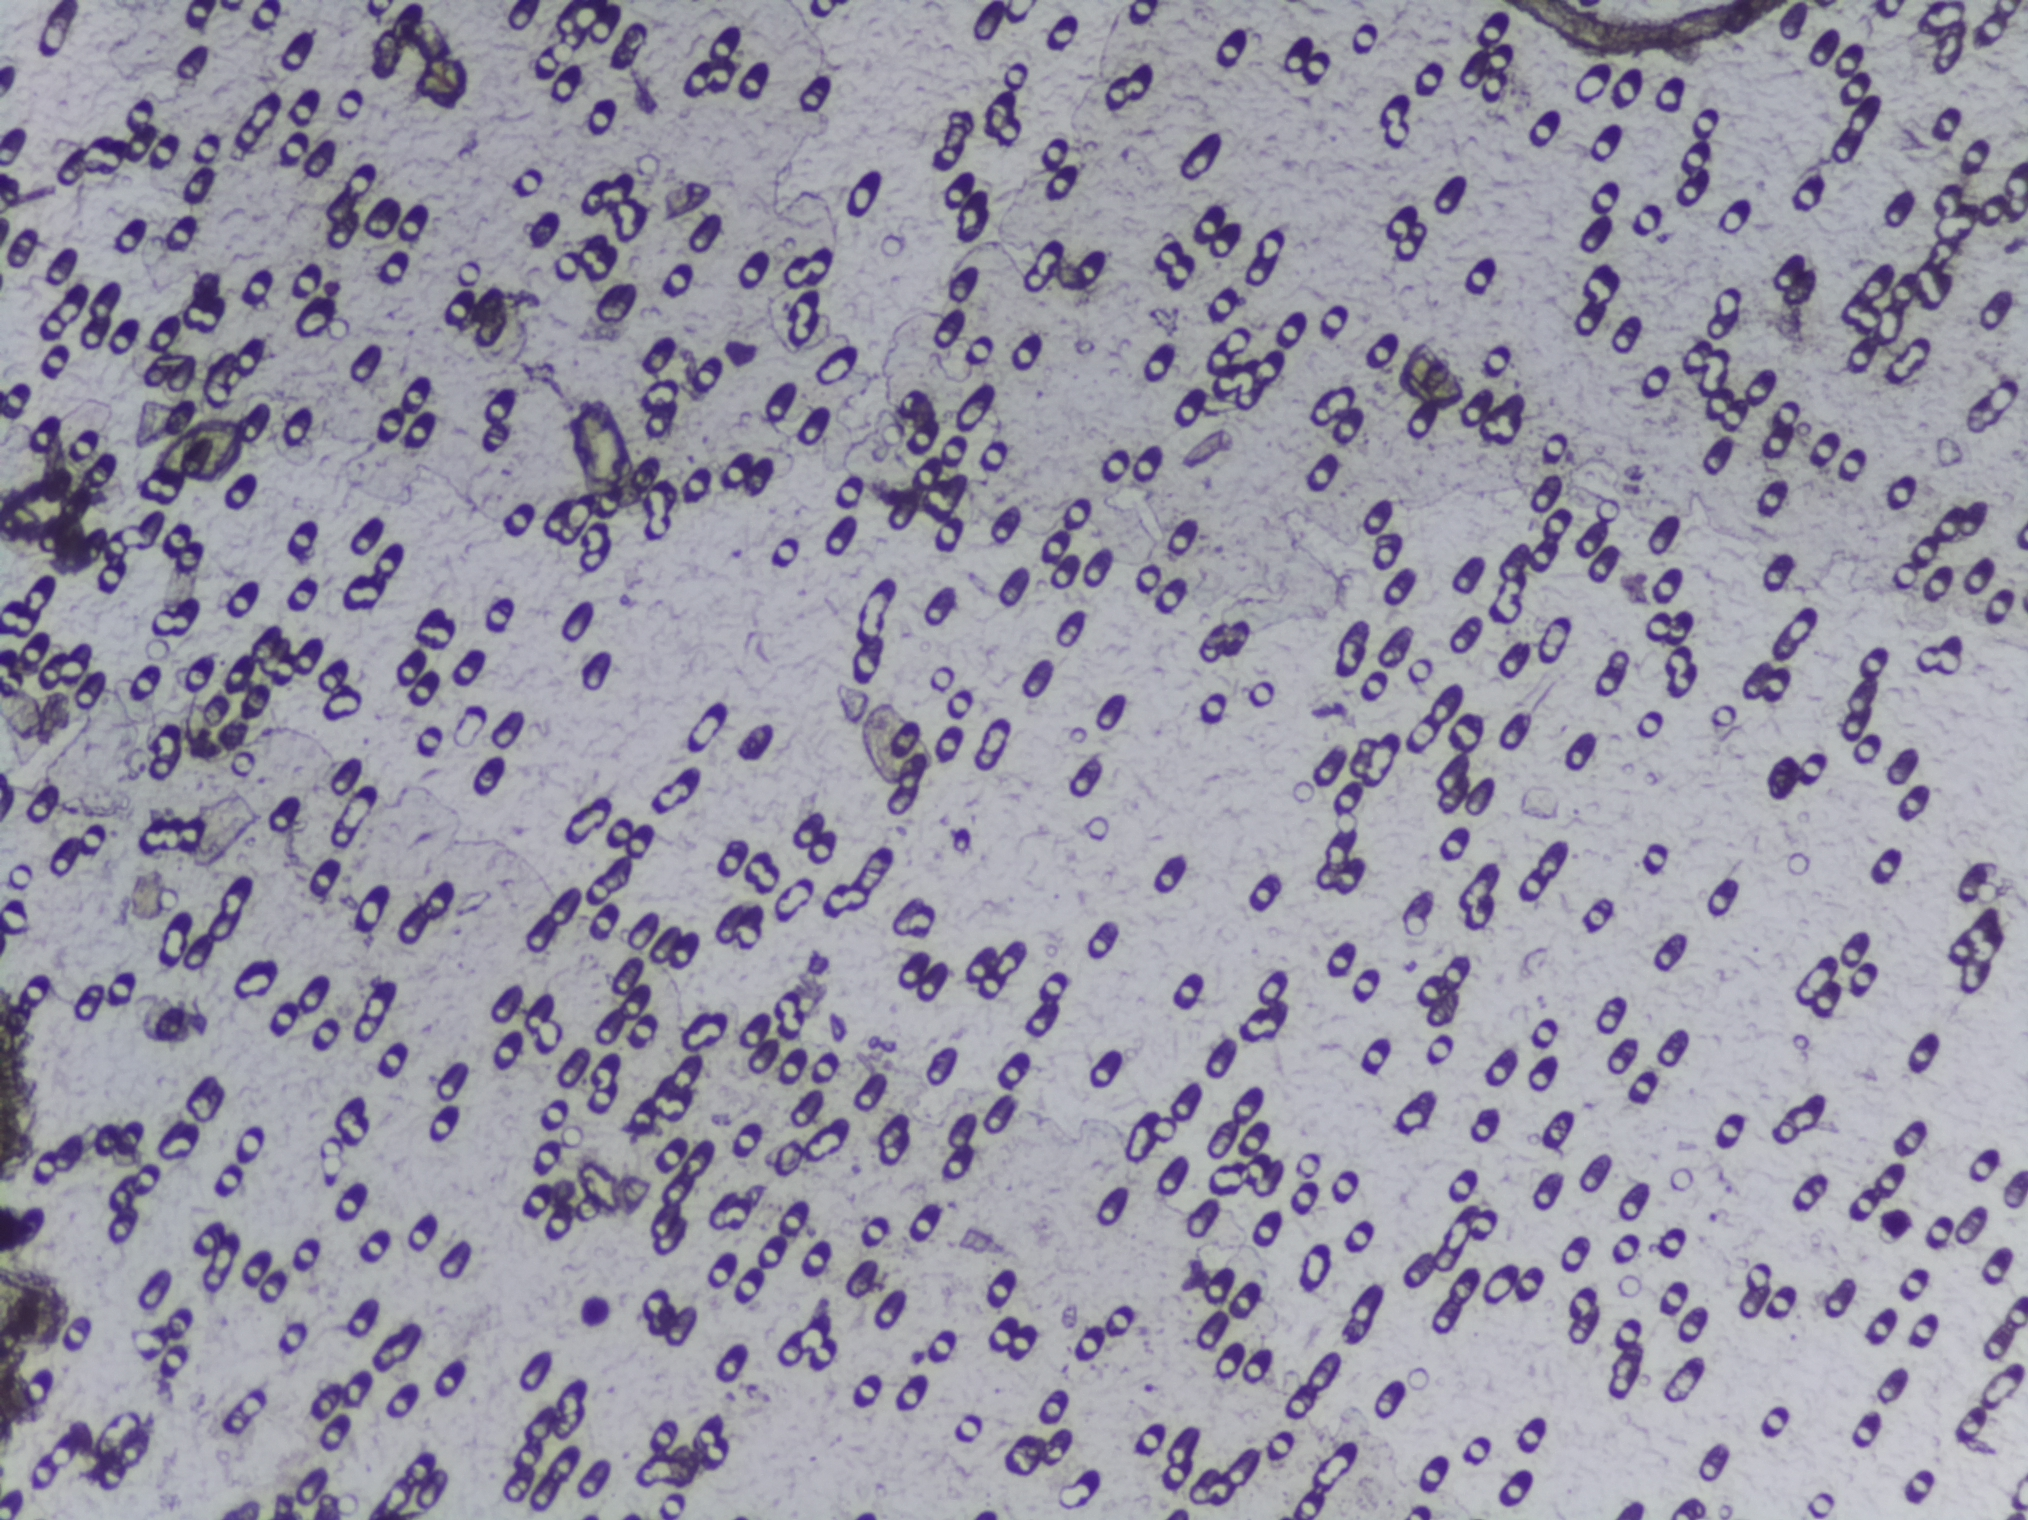
Urine filter membrane photographed through a 4× microscope objective.
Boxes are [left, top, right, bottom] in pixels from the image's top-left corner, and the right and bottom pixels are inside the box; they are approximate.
No Schistosoma egg is outlined in this image's expert annotation.